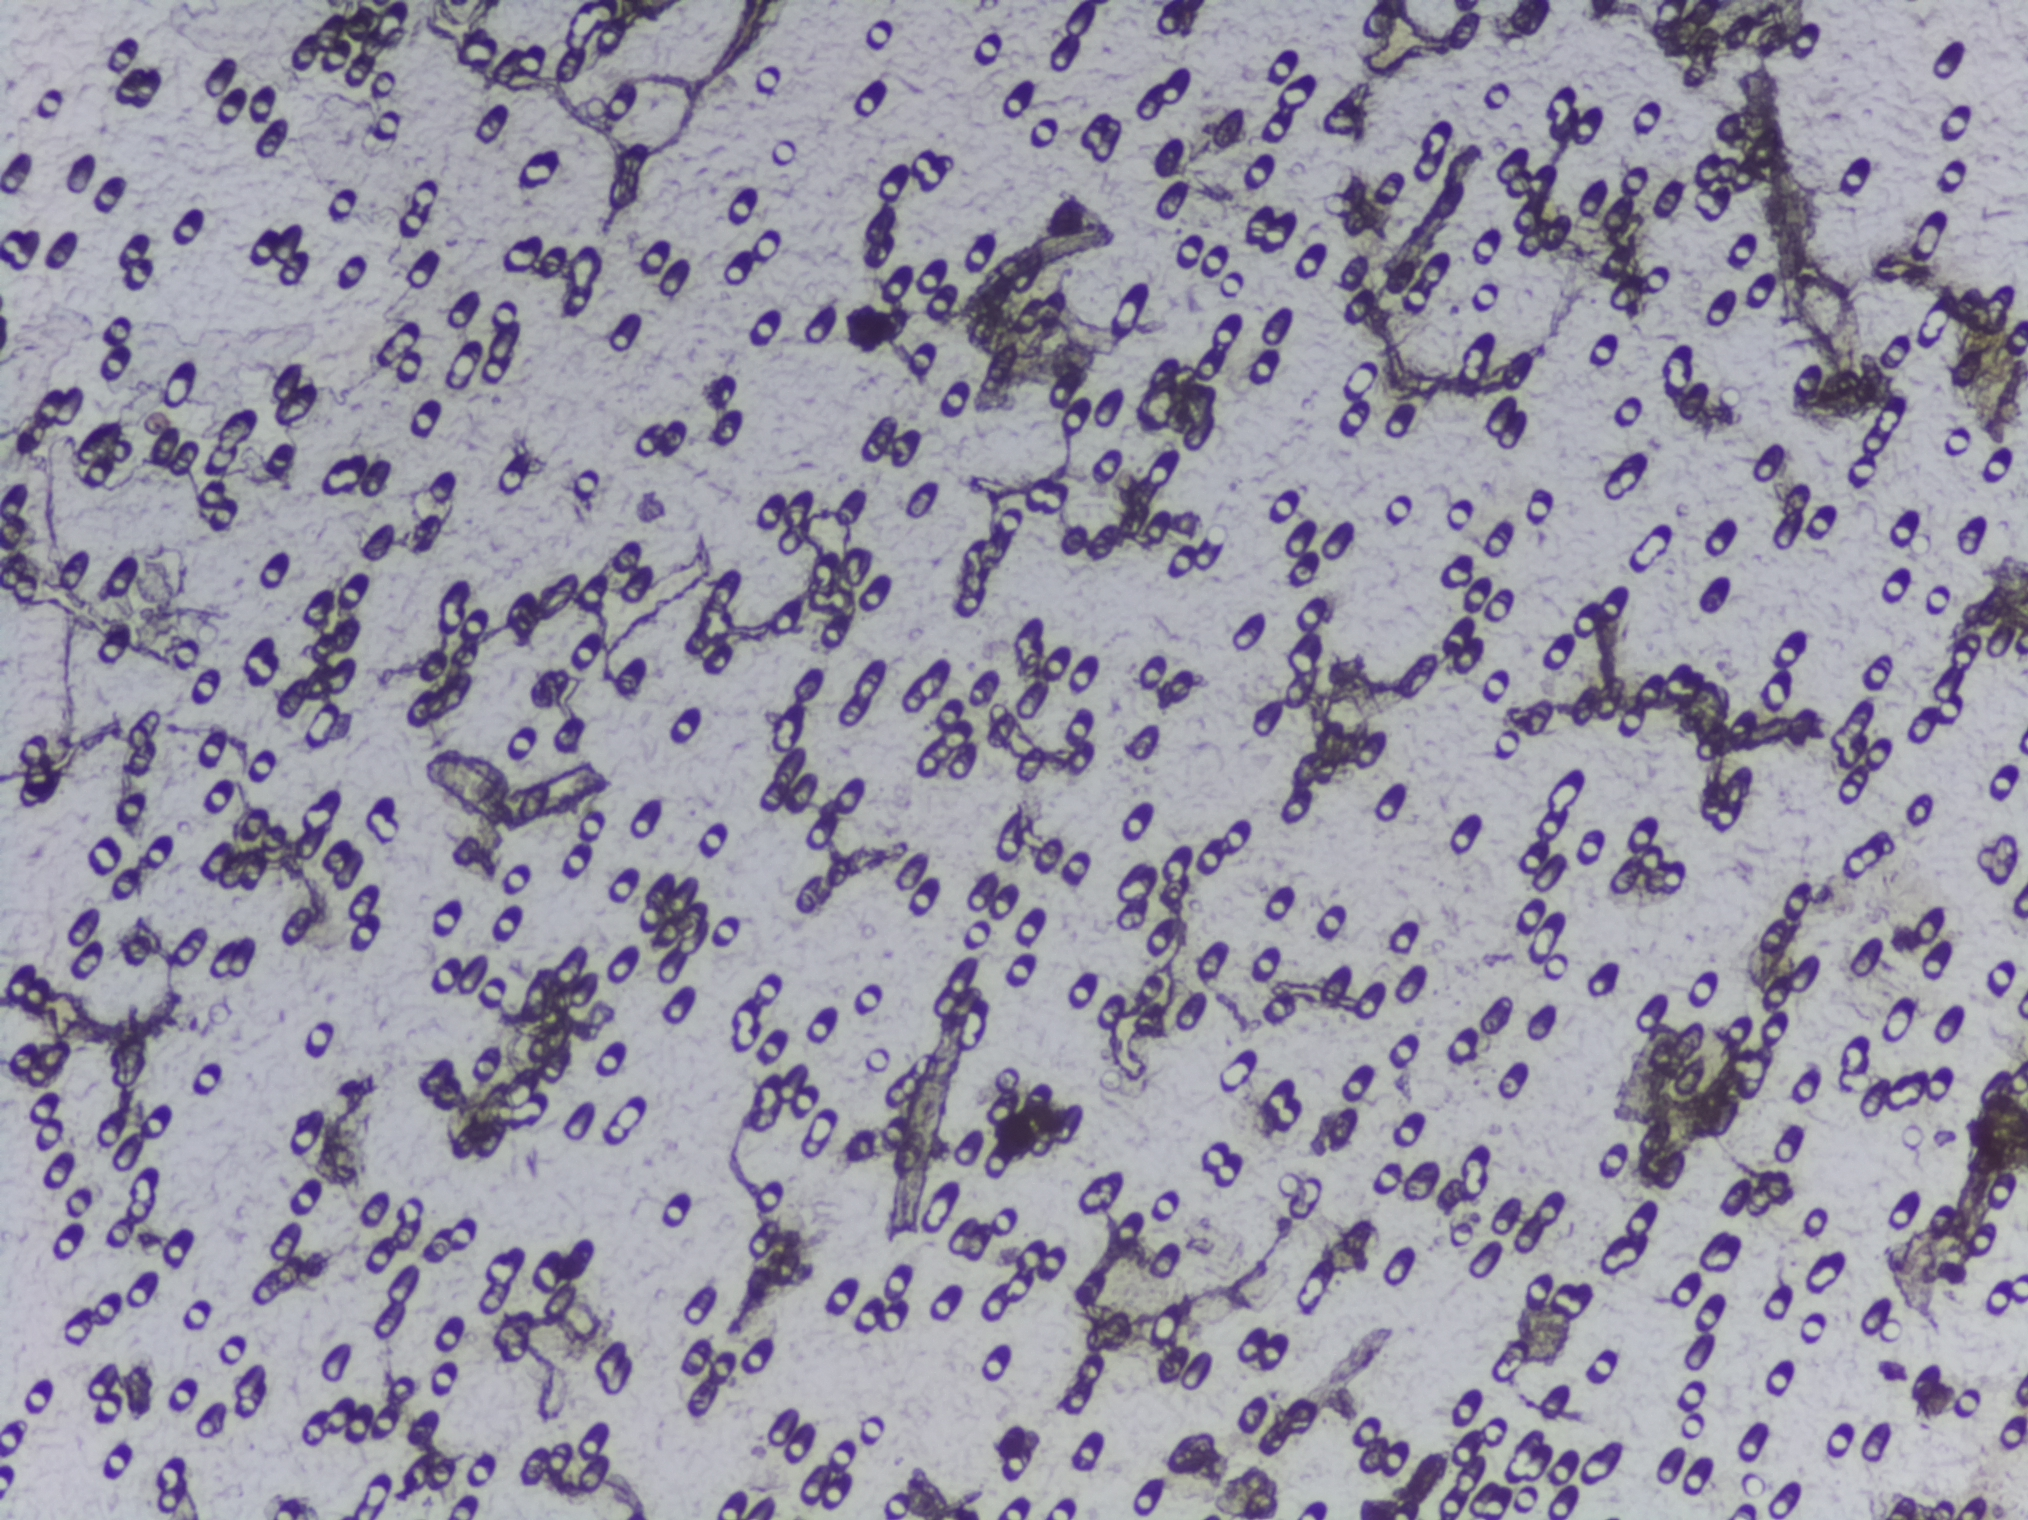
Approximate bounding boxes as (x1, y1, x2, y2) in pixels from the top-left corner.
The expert annotation marks no Schistosoma egg in this field of view.
Photograph from an automated digital microscope: urine filter membrane, 4× objective. The field of view is about 1.5 mm × 1.1 mm.